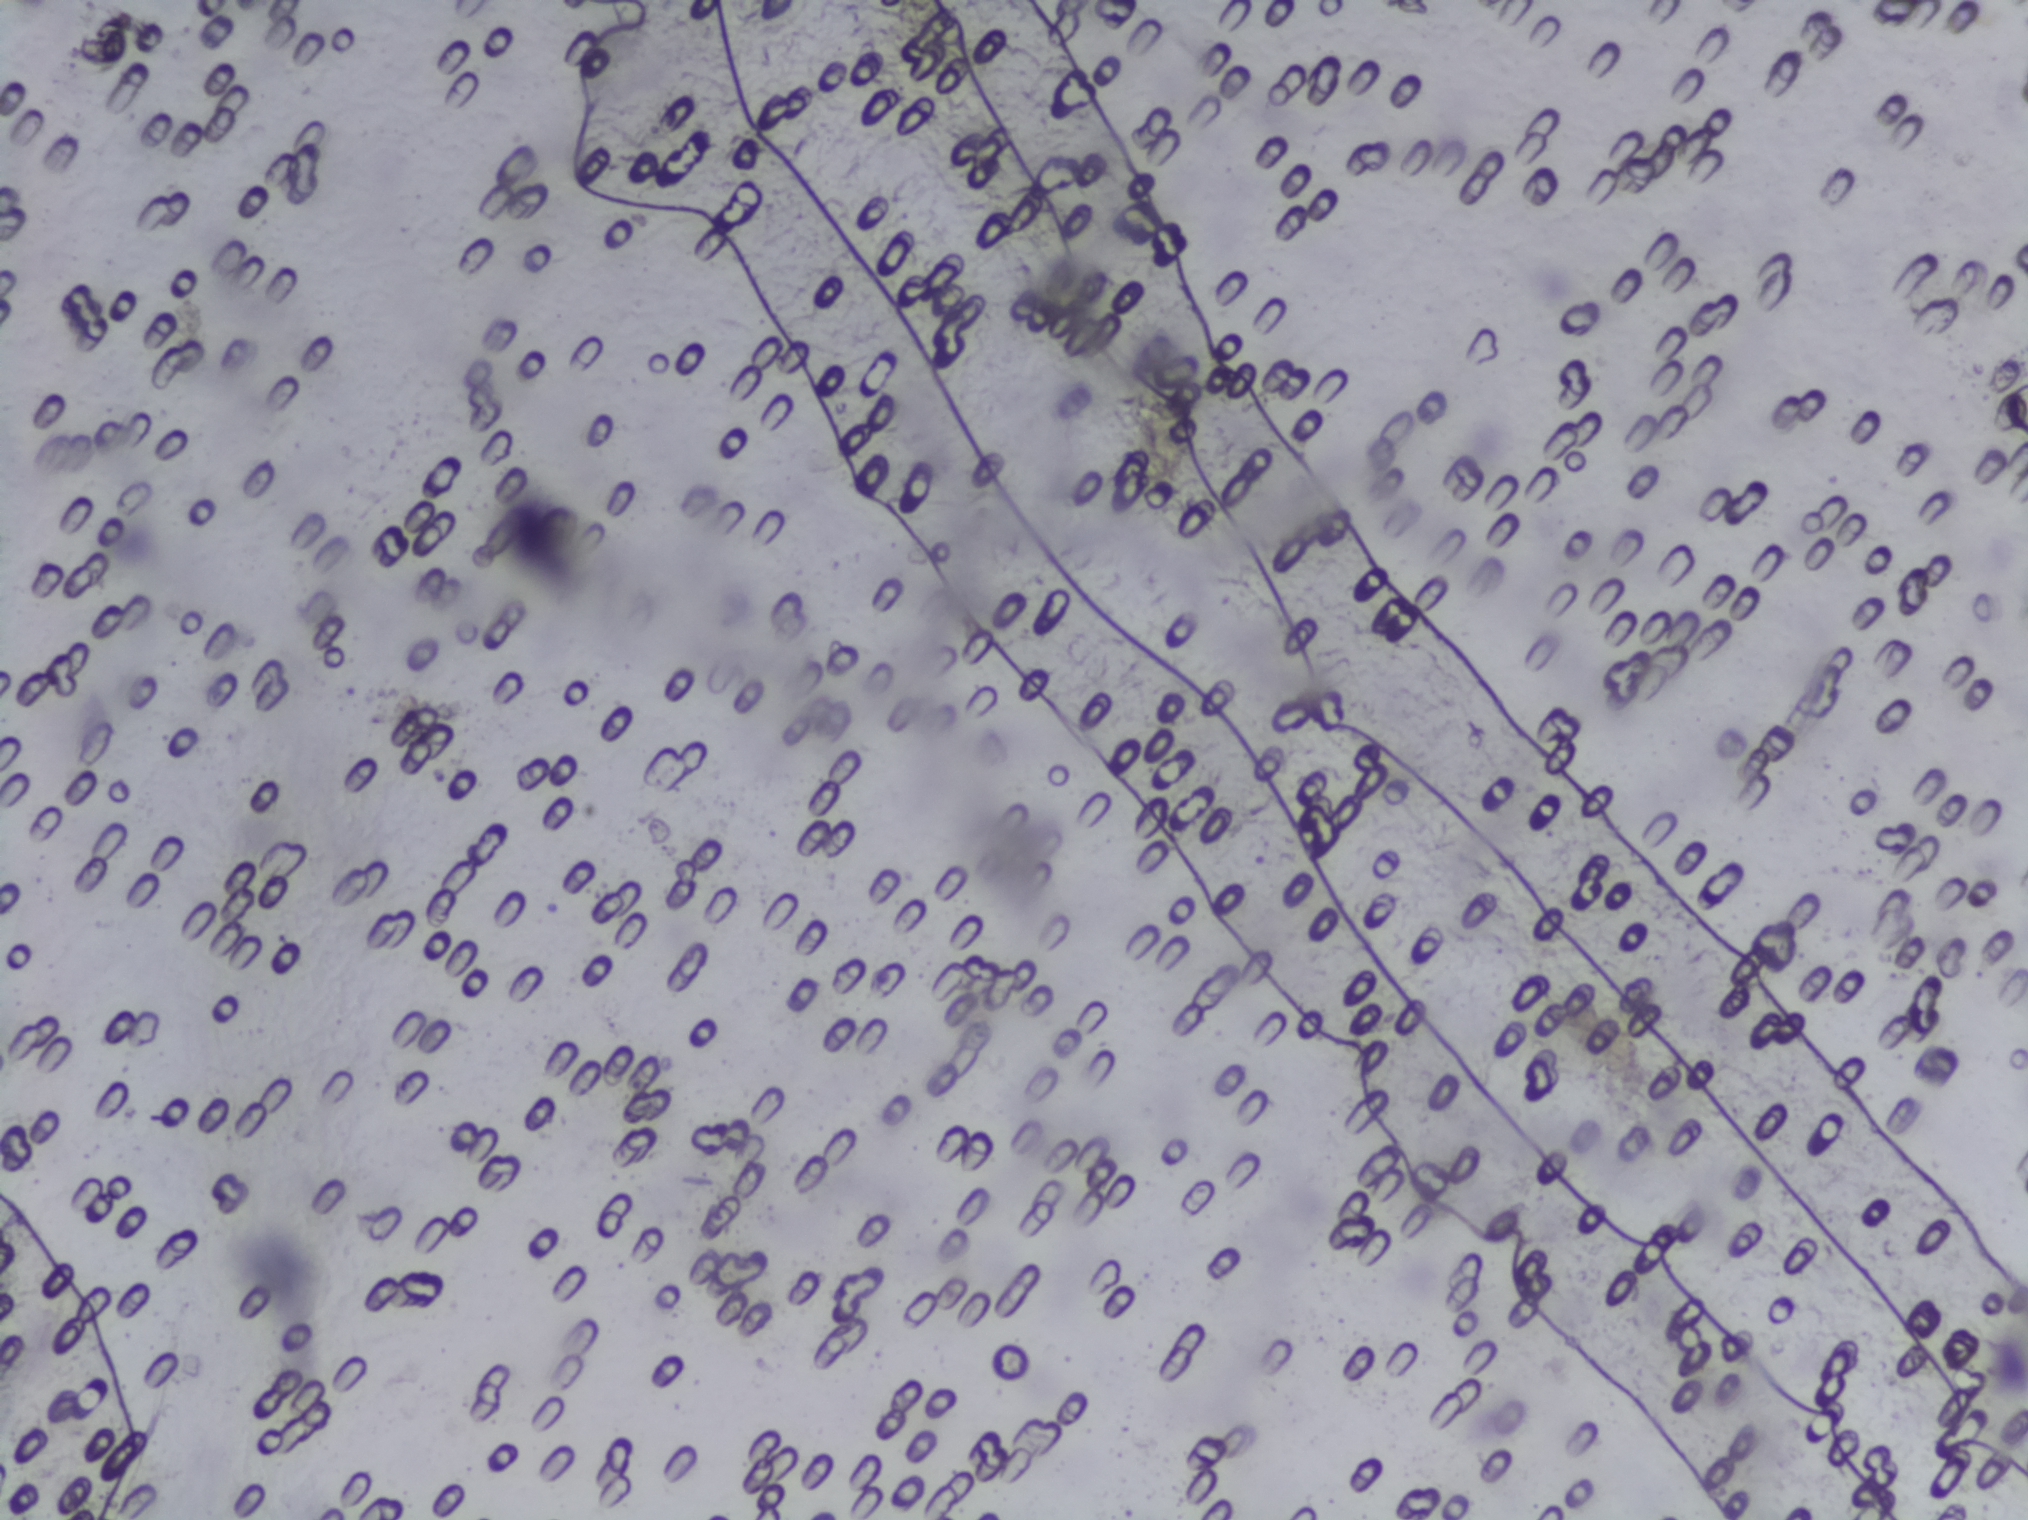
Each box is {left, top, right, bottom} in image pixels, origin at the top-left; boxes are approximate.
No area of this image was outlined as a Schistosoma egg.
Urine filter membrane photographed through a 4× microscope objective.